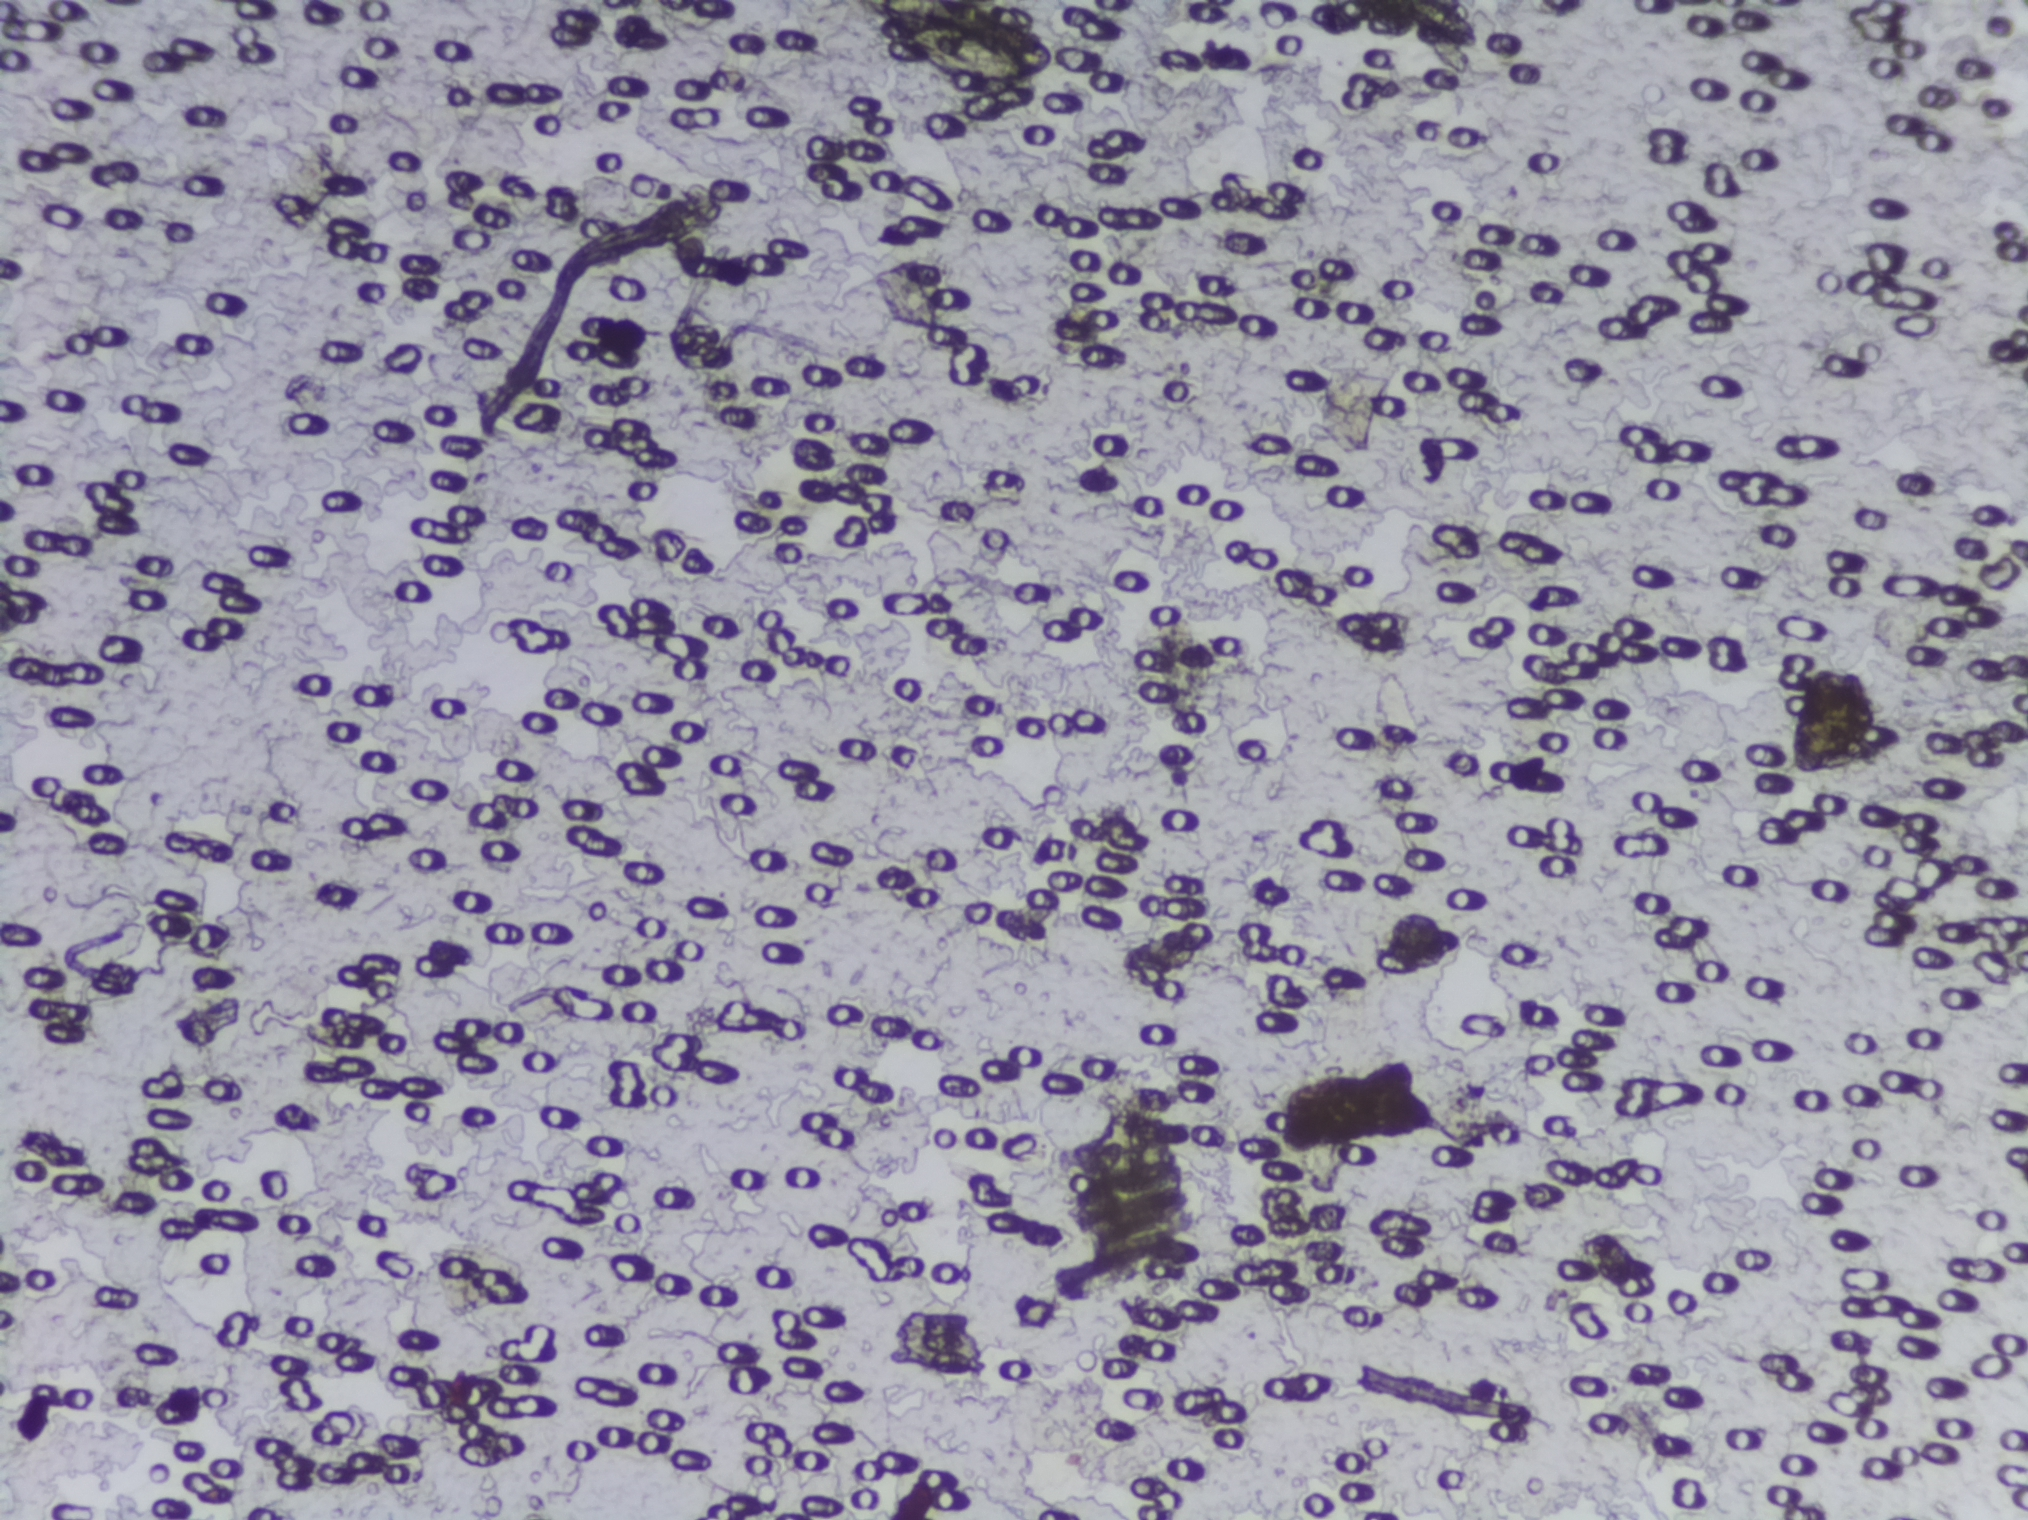
Microscope photograph (4× objective) of a membrane that a urine sample was filtered through.
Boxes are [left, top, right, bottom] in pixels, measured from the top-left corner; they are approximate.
The expert annotation outlines Schistosoma eggs at [874, 0, 1060, 86] (reaching the top edge of the frame). A single outlined area may contain several eggs.